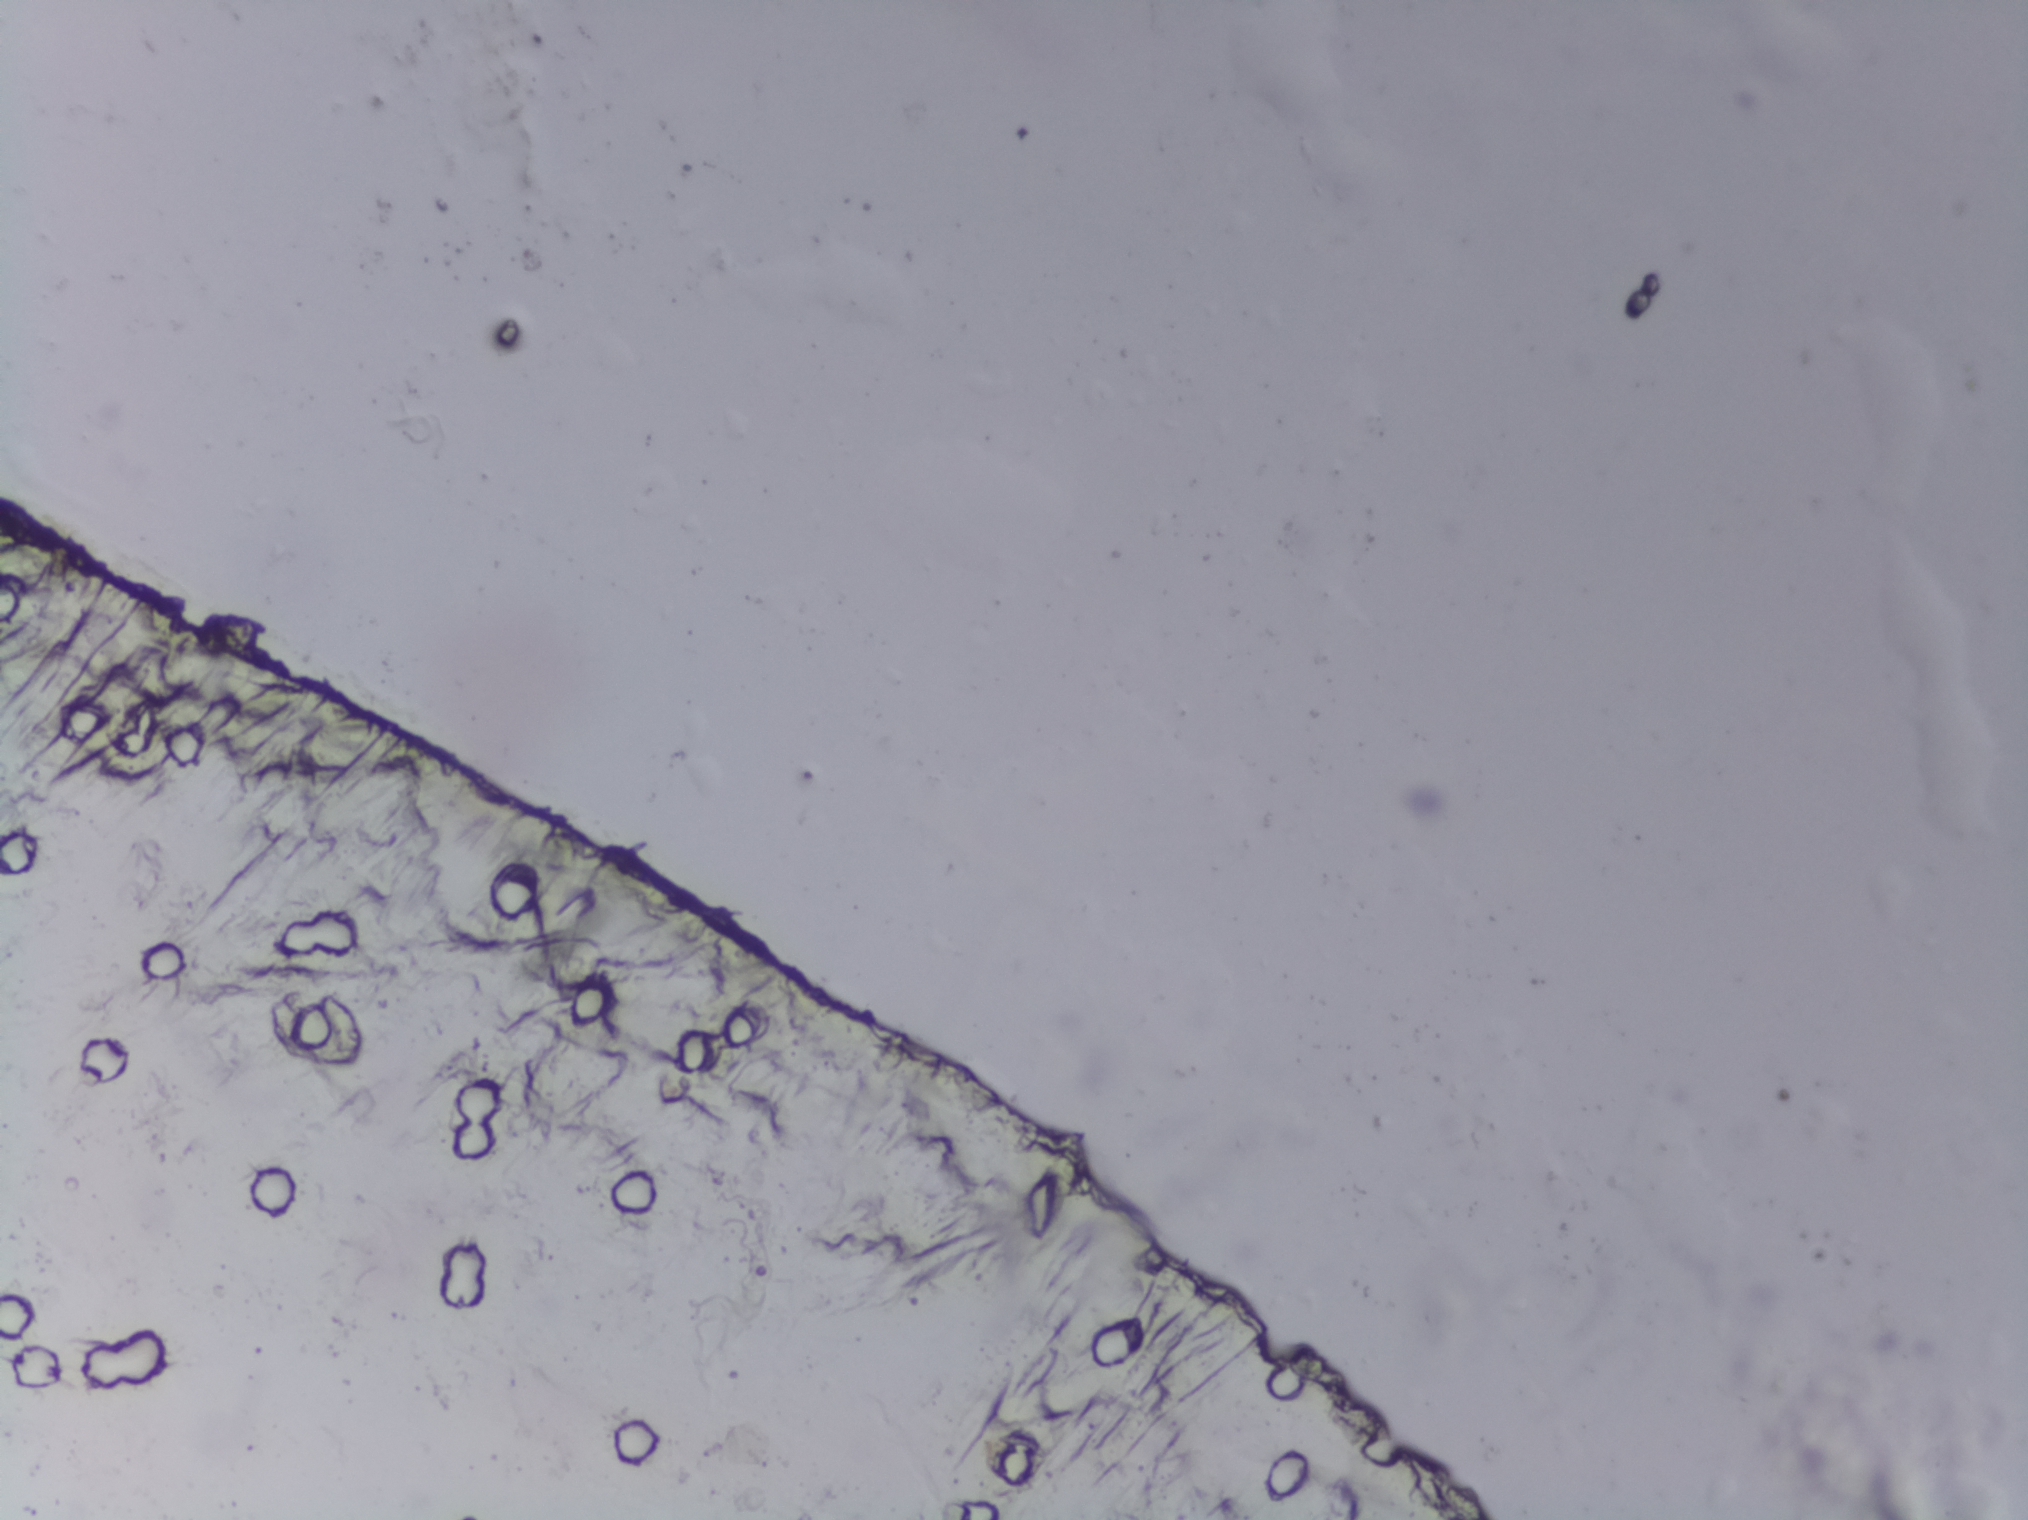
Photograph from an automated digital microscope: urine filter membrane, 4× objective.
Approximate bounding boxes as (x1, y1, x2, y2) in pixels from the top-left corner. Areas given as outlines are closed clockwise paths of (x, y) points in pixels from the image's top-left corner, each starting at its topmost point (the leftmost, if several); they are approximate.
No area of this image was outlined as a Schistosoma egg.